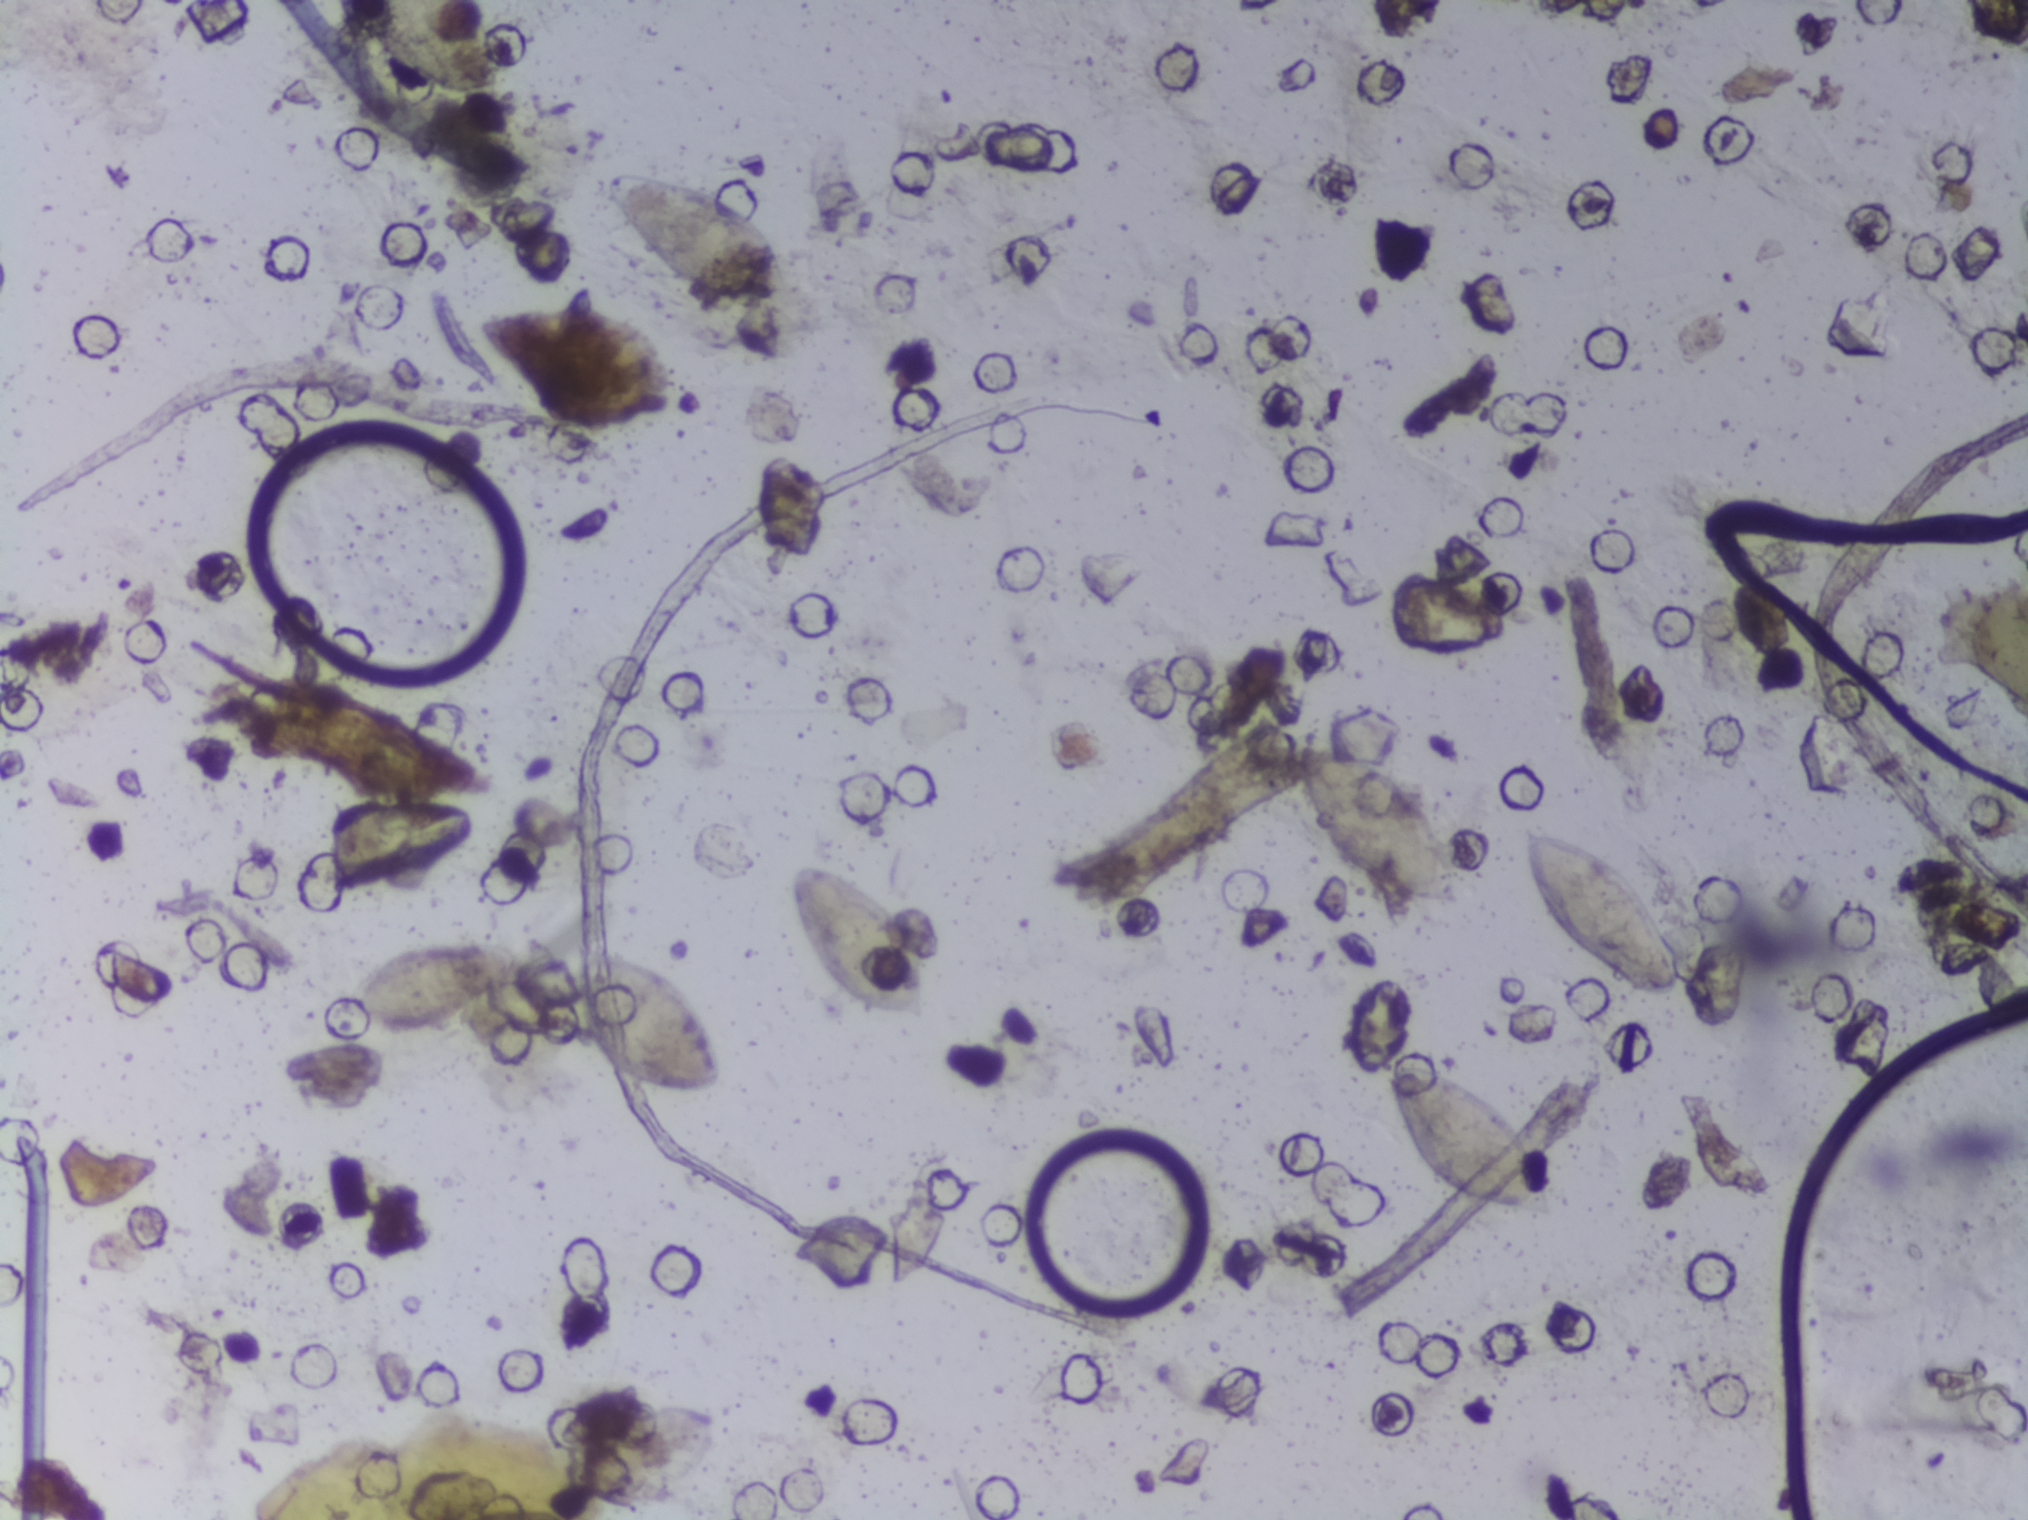
Urine filtration membrane under a 4× objective, photographed by an automated digital microscope. Field of view: about 1.5 mm wide and 1.1 mm high.
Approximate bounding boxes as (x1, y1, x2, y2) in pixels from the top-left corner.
Outlined Schistosoma egg areas, left to right:
1. (328, 938, 515, 1029)
2. (332, 0, 505, 100) (reaching the top edge of the frame)
3. (477, 305, 671, 426)
4. (546, 940, 725, 1097)
5. (564, 1404, 725, 1507)
6. (599, 165, 790, 300)
7. (786, 854, 933, 1023)
8. (1295, 737, 1472, 911)
9. (1388, 1062, 1560, 1221)
10. (1519, 820, 1681, 997)
Marked pixels, not the boxes around them: about 5.1% of the image. Eggs that touch can end up inside the same outlined area.